Urine filtration membrane under a 4× objective, photographed by an automated digital microscope.
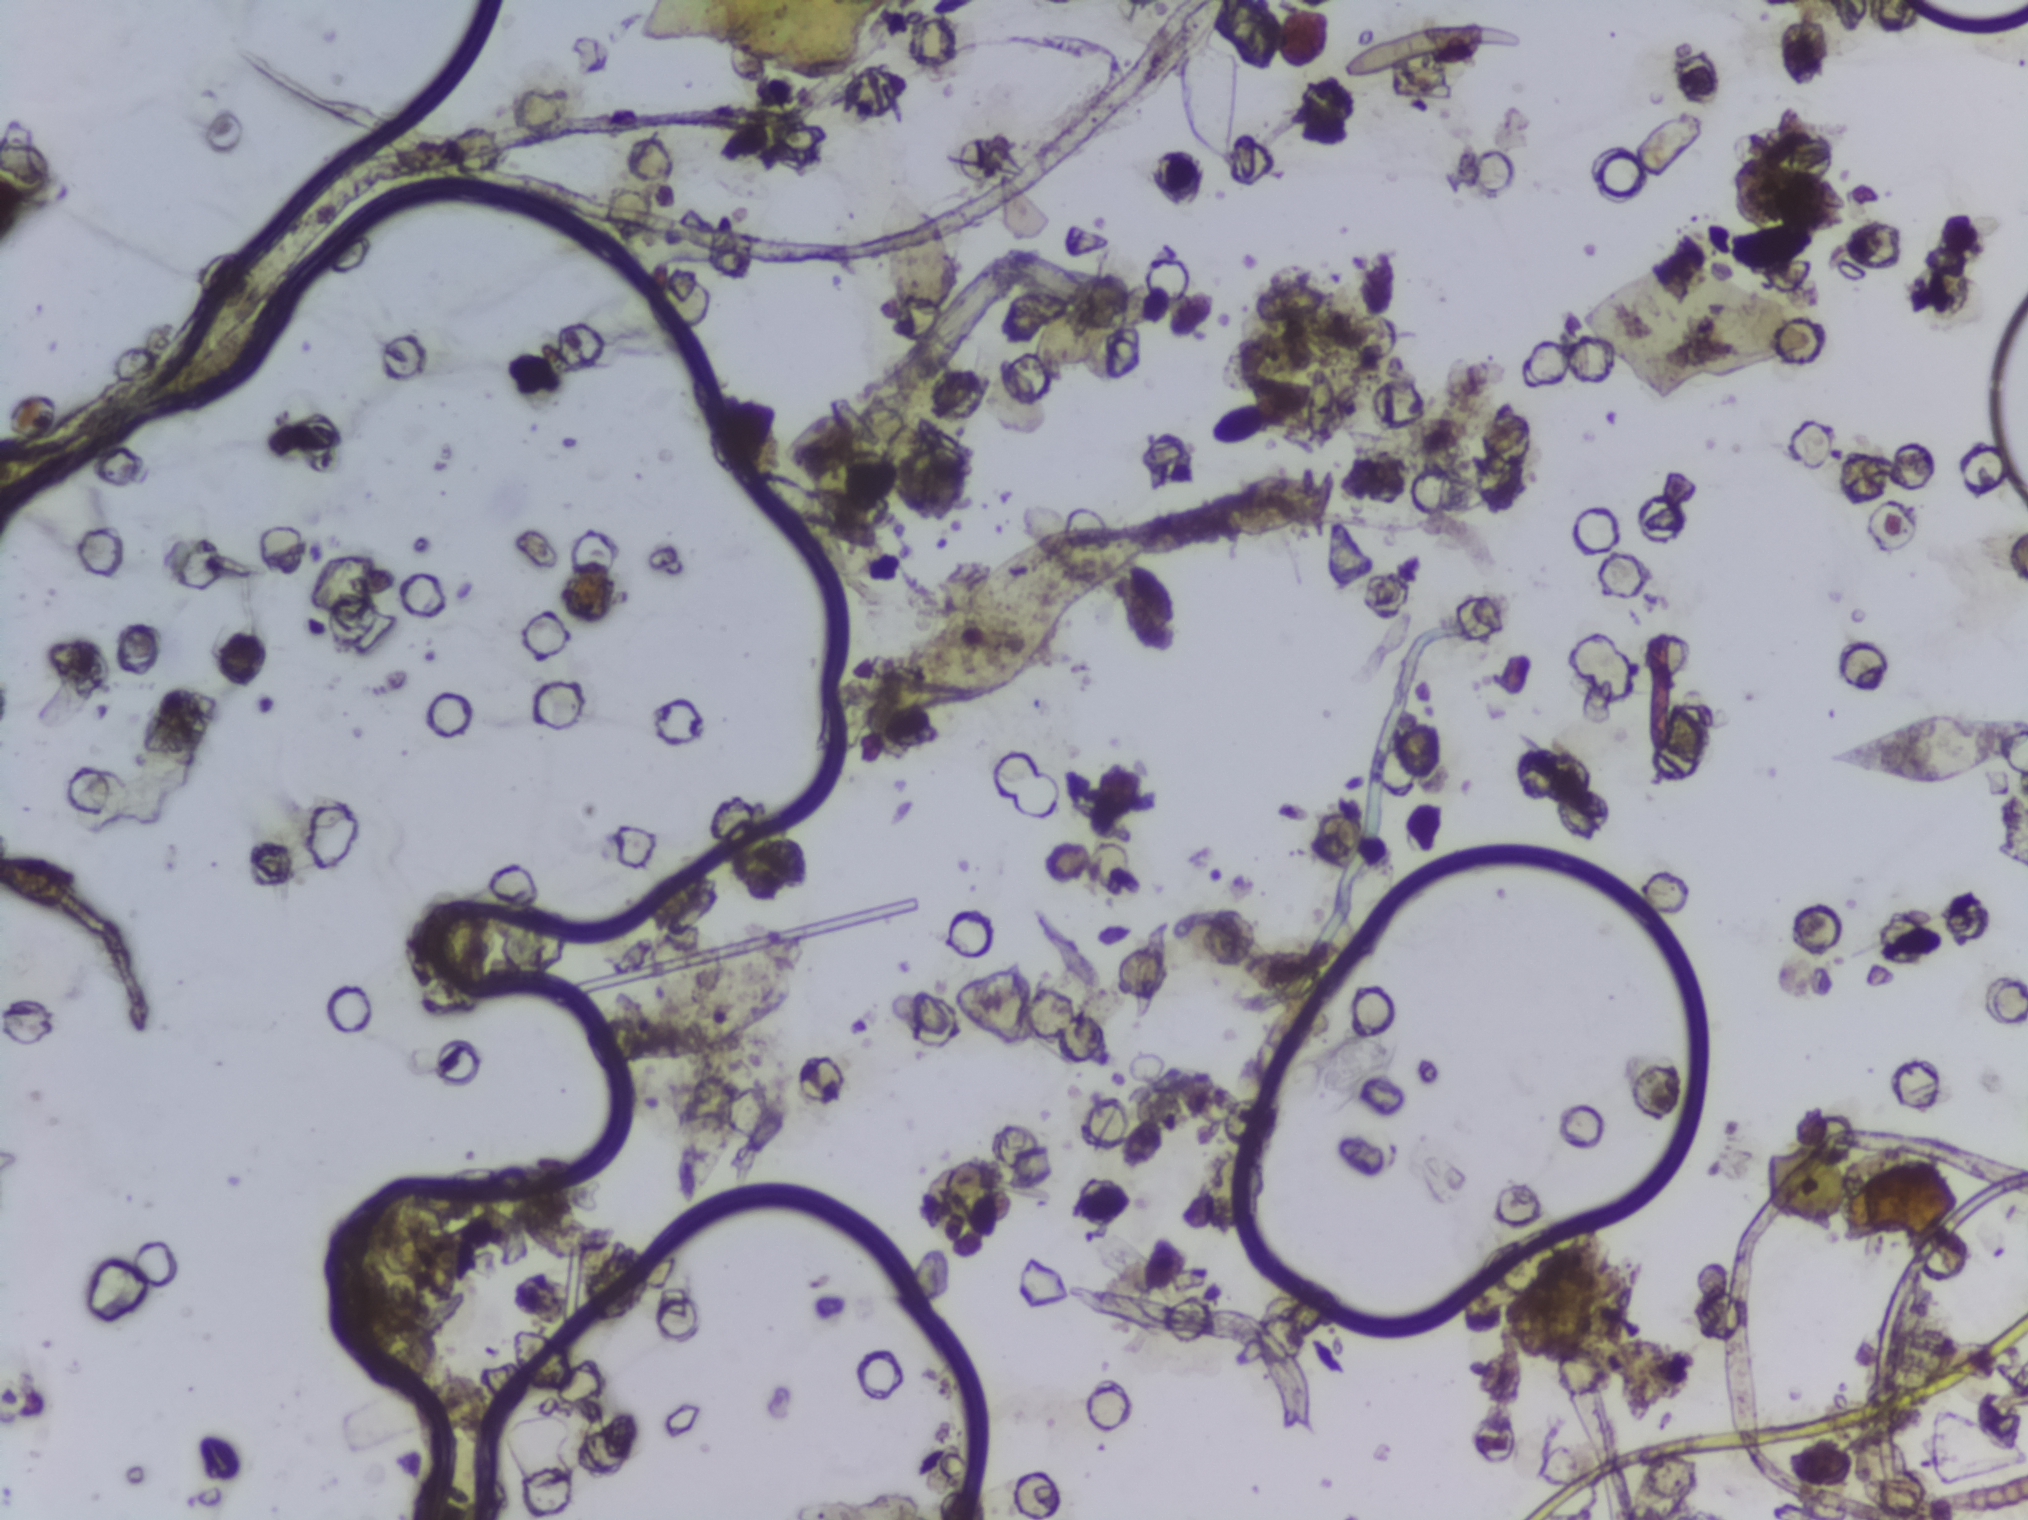
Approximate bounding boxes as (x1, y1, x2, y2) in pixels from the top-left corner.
Schistosoma eggs are outlined in one area of this image: (1801, 695, 2027, 787) (reaching the right edge of the frame). About 0.5% of the image's pixels are marked (the marked pixels themselves, not the box around them). An outlined area can hold more than one egg.